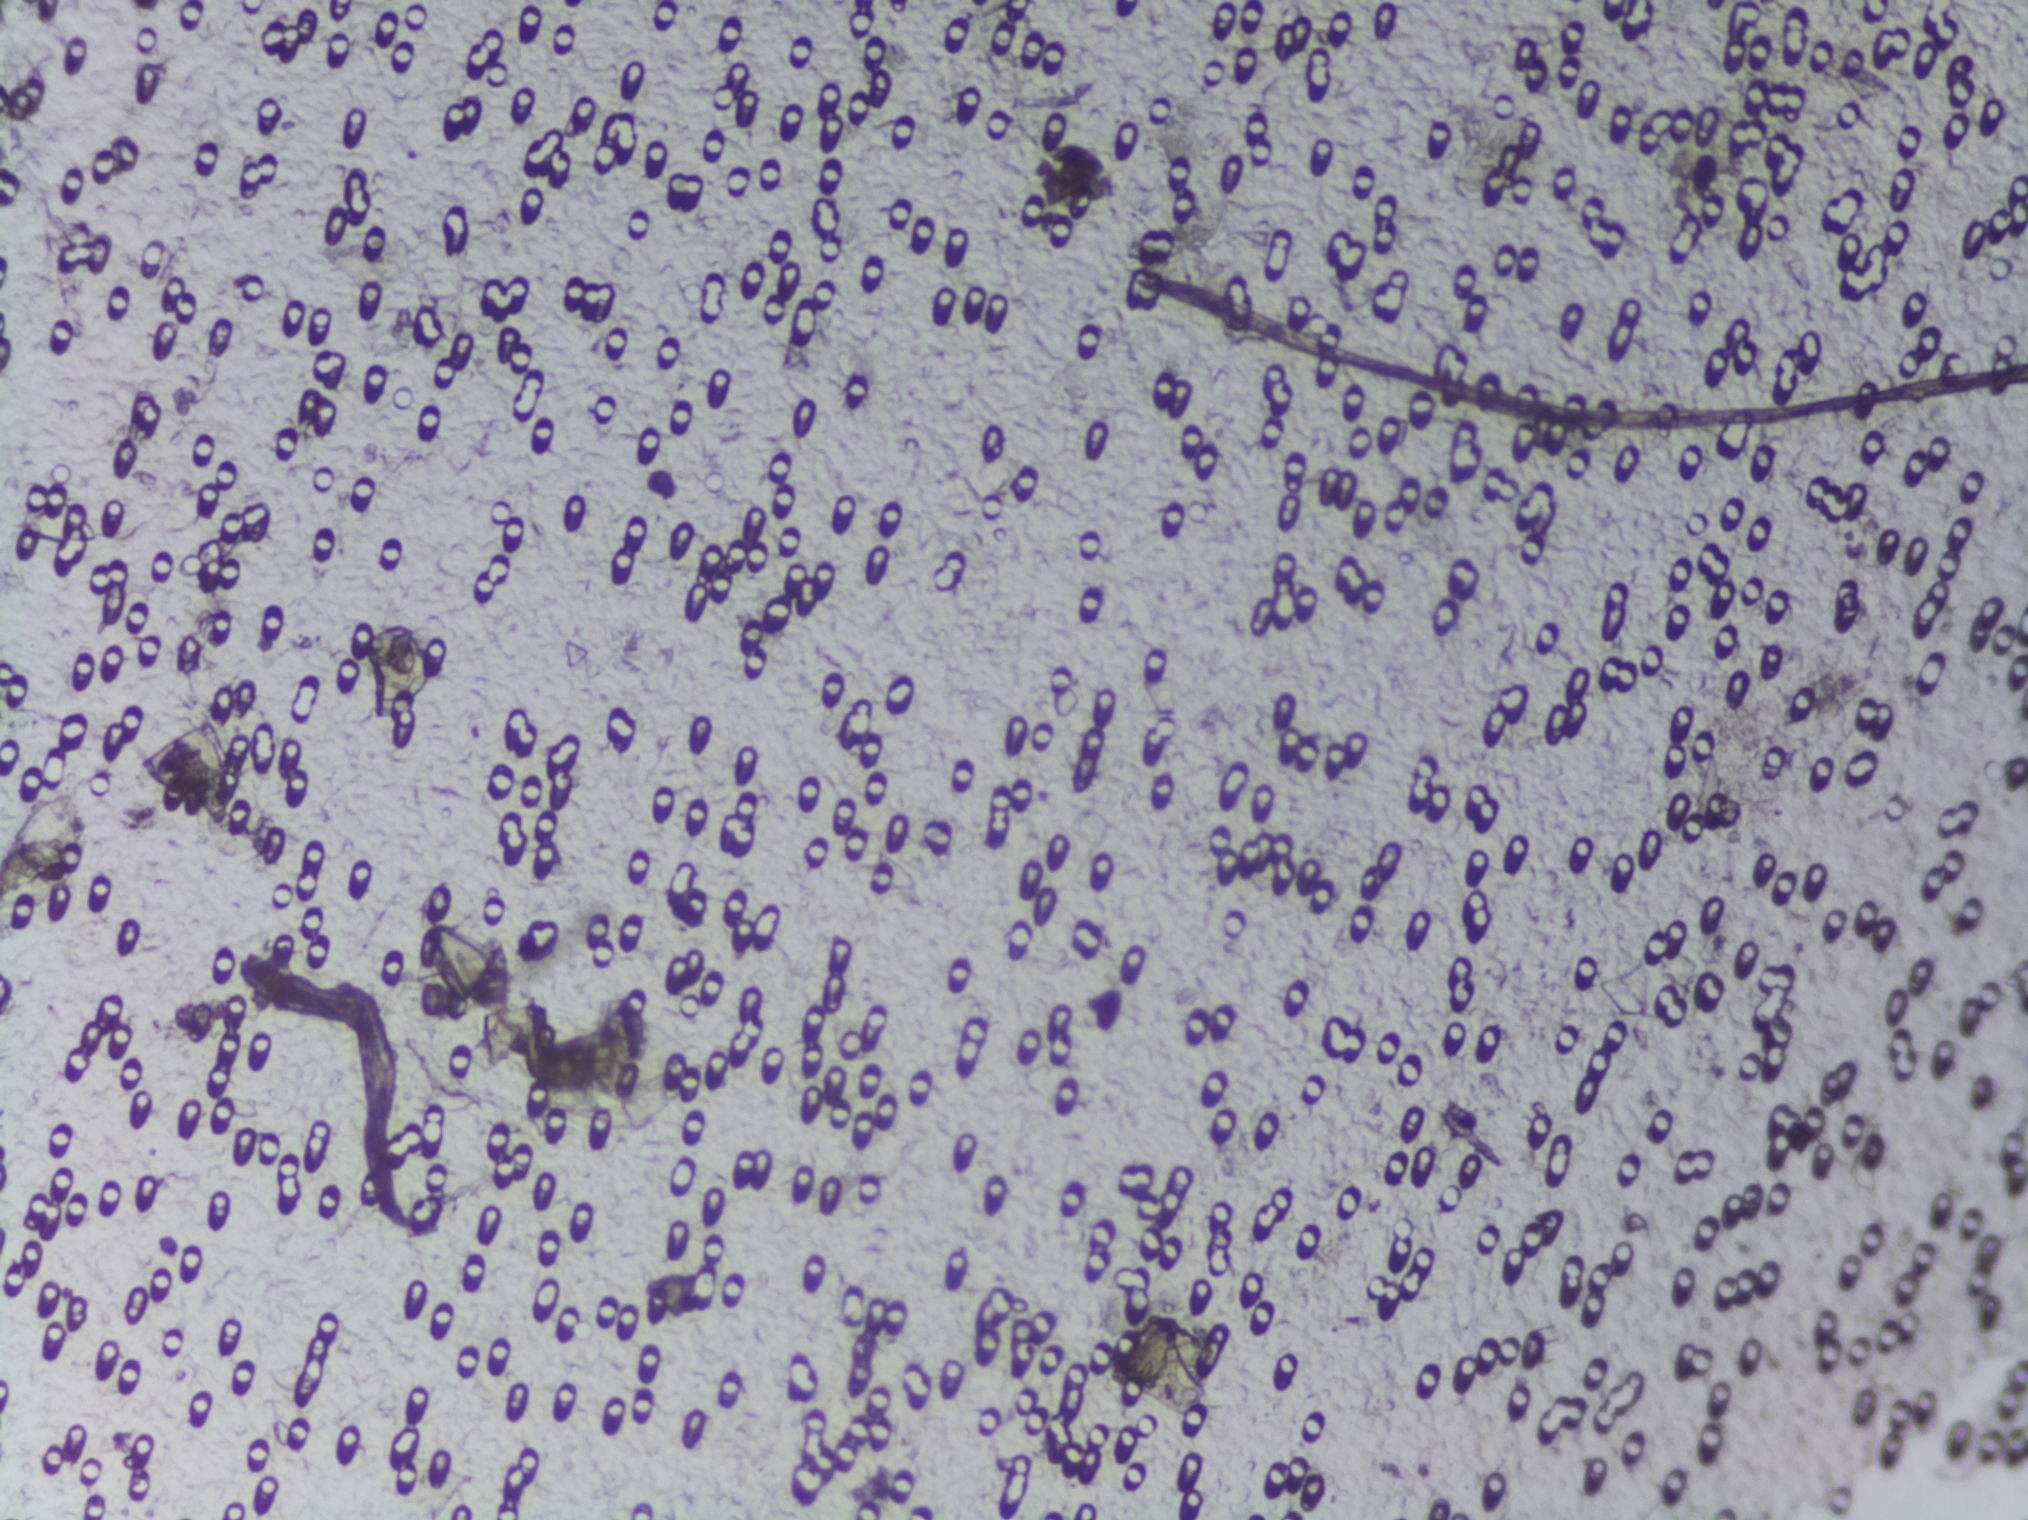
Photograph from an automated digital microscope: urine filter membrane, 4× objective. The image covers about 1.5 × 1.1 mm of the membrane.
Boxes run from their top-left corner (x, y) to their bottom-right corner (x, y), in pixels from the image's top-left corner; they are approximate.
No area of this image was outlined as a Schistosoma egg.